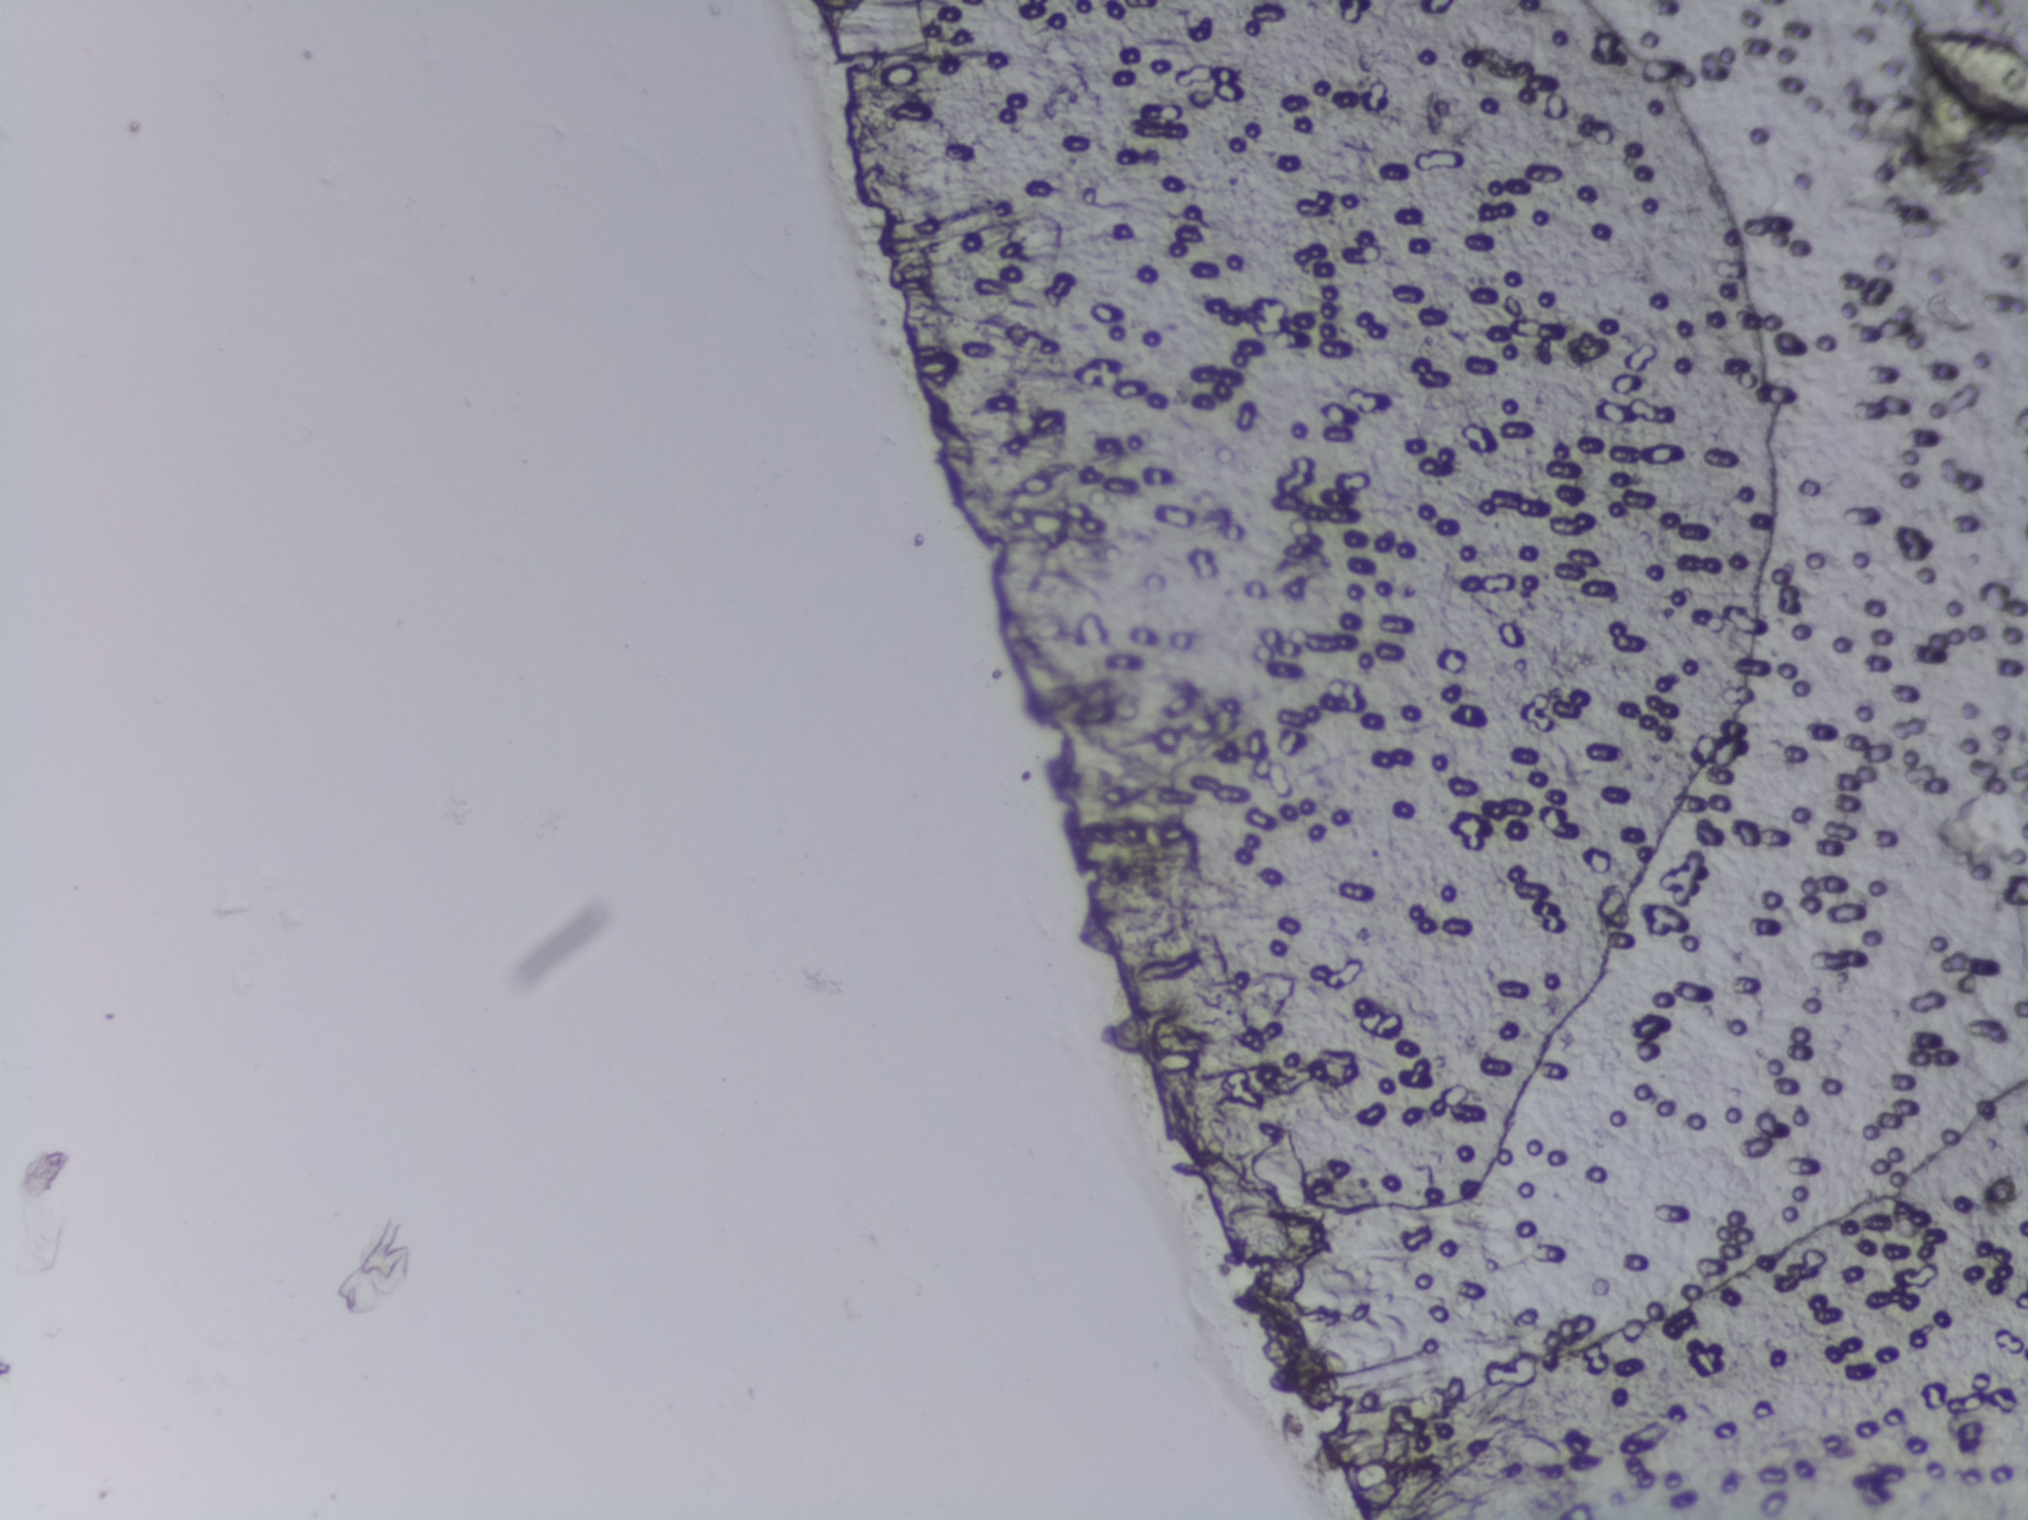
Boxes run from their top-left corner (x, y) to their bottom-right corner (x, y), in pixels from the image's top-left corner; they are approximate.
The expert annotation outlines Schistosoma eggs at (1908, 26) to (2027, 132) (reaching the right edge of the frame). Marked pixels, not the box around them: about 0.3% of the image. A single outlined area may contain several eggs.
Urine filtration membrane under a 4× objective, photographed by an automated digital microscope.